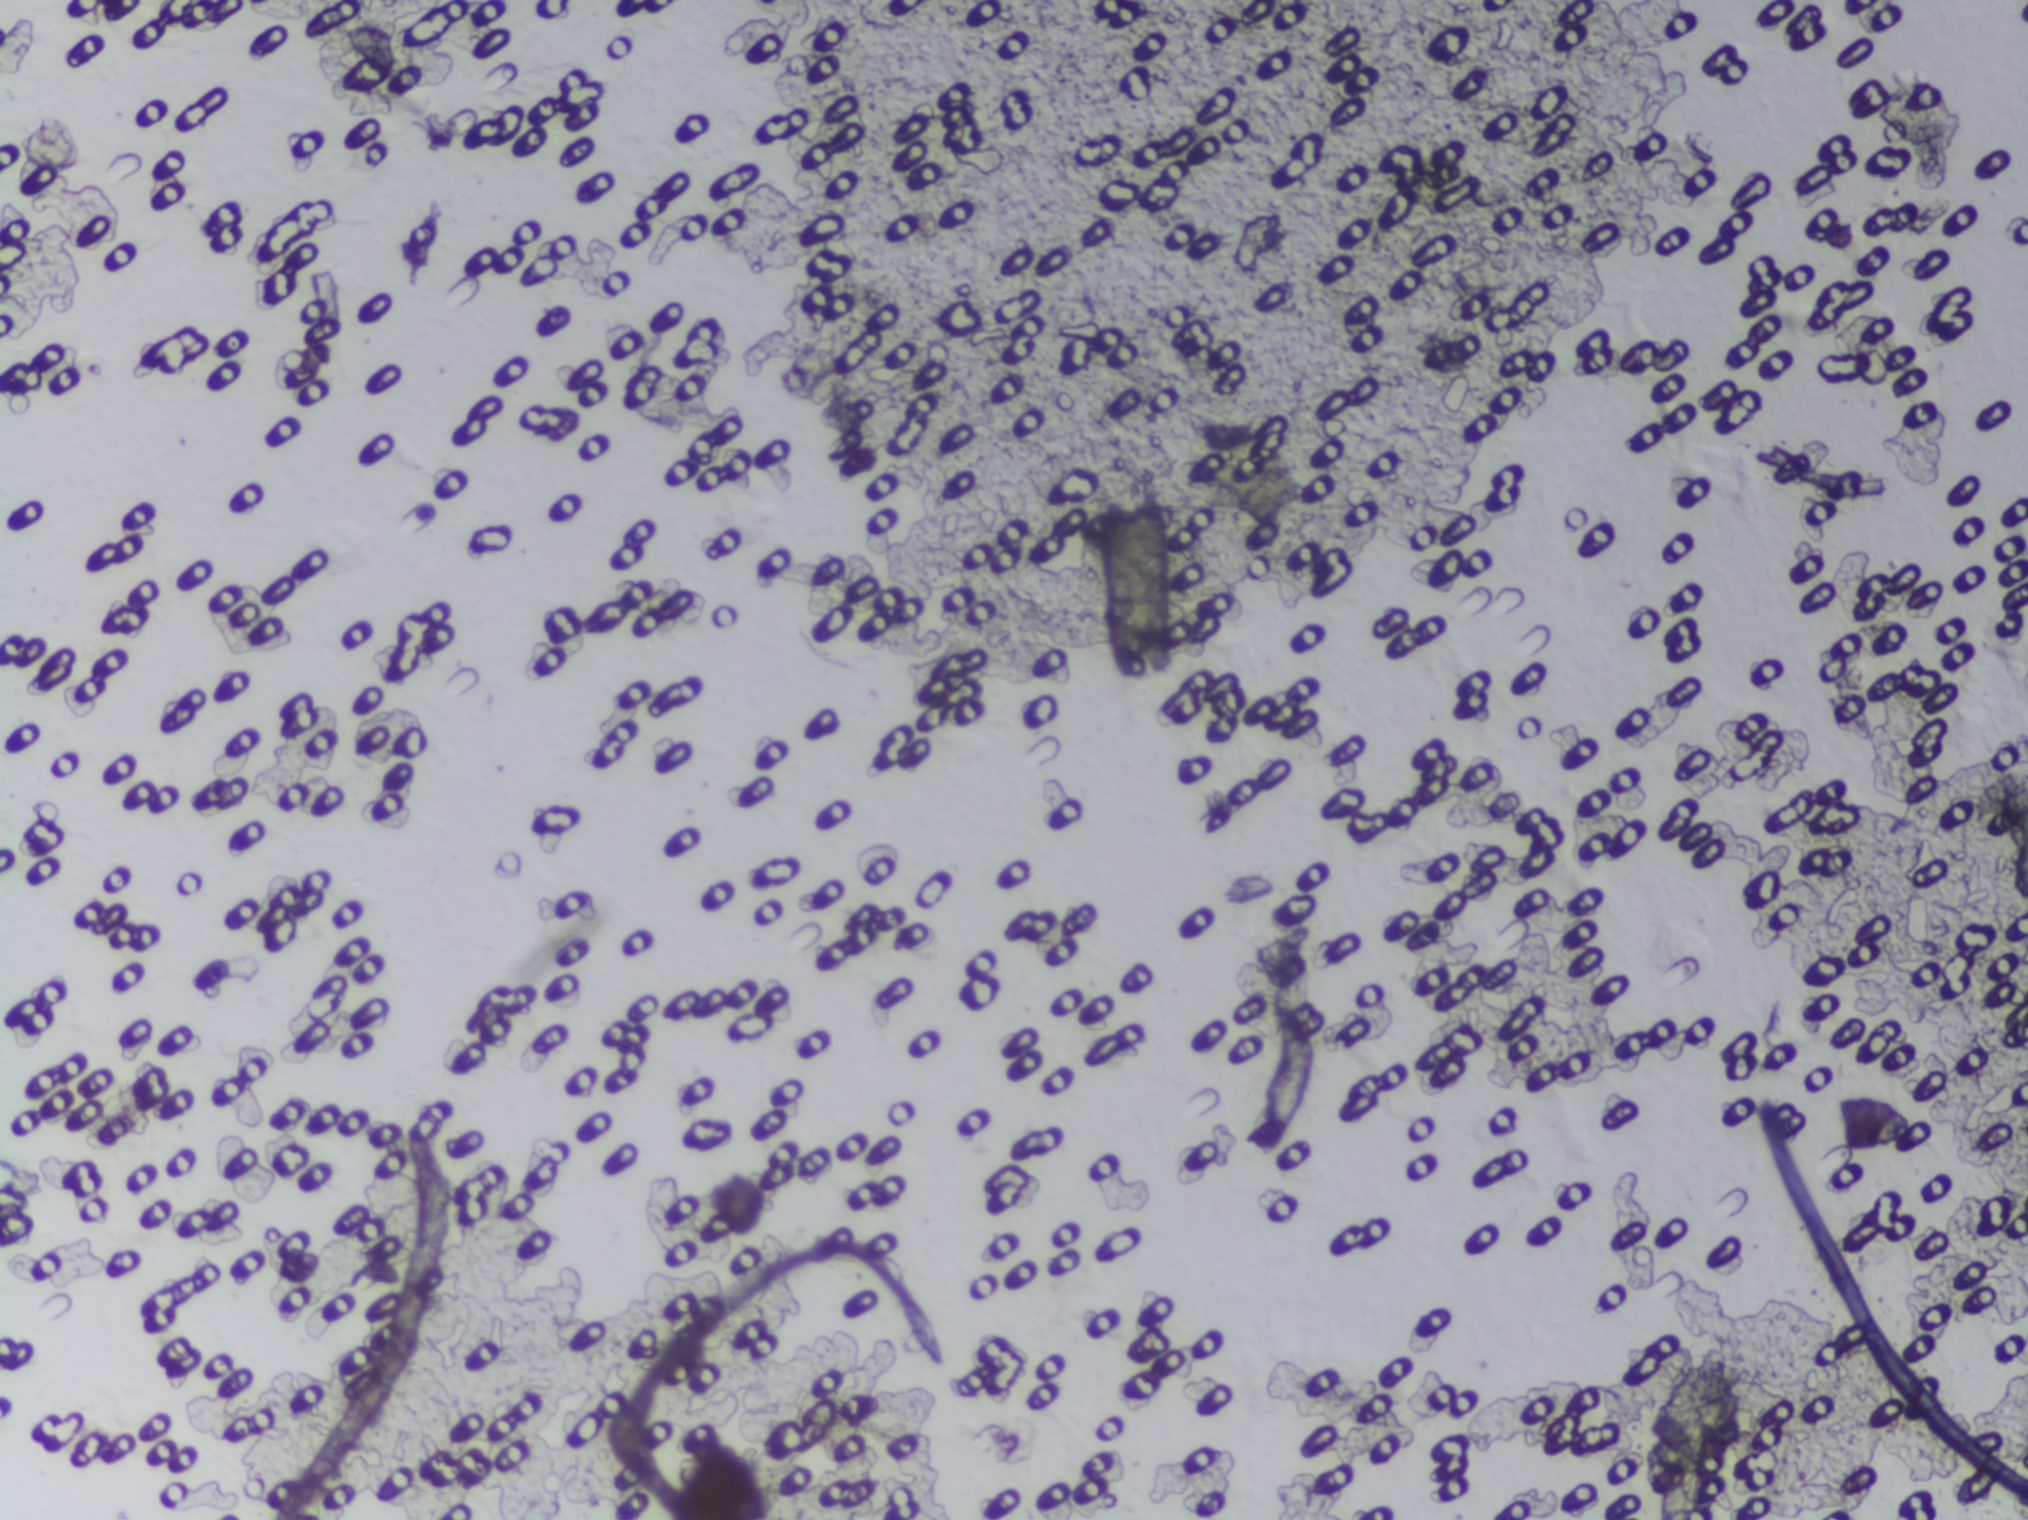
Photomicrograph of a urine filtration membrane, 4× objective.
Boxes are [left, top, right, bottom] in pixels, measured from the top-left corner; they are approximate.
Schistosoma eggs: none outlined.